Urine filtration membrane under a 4× objective, photographed by an automated digital microscope.
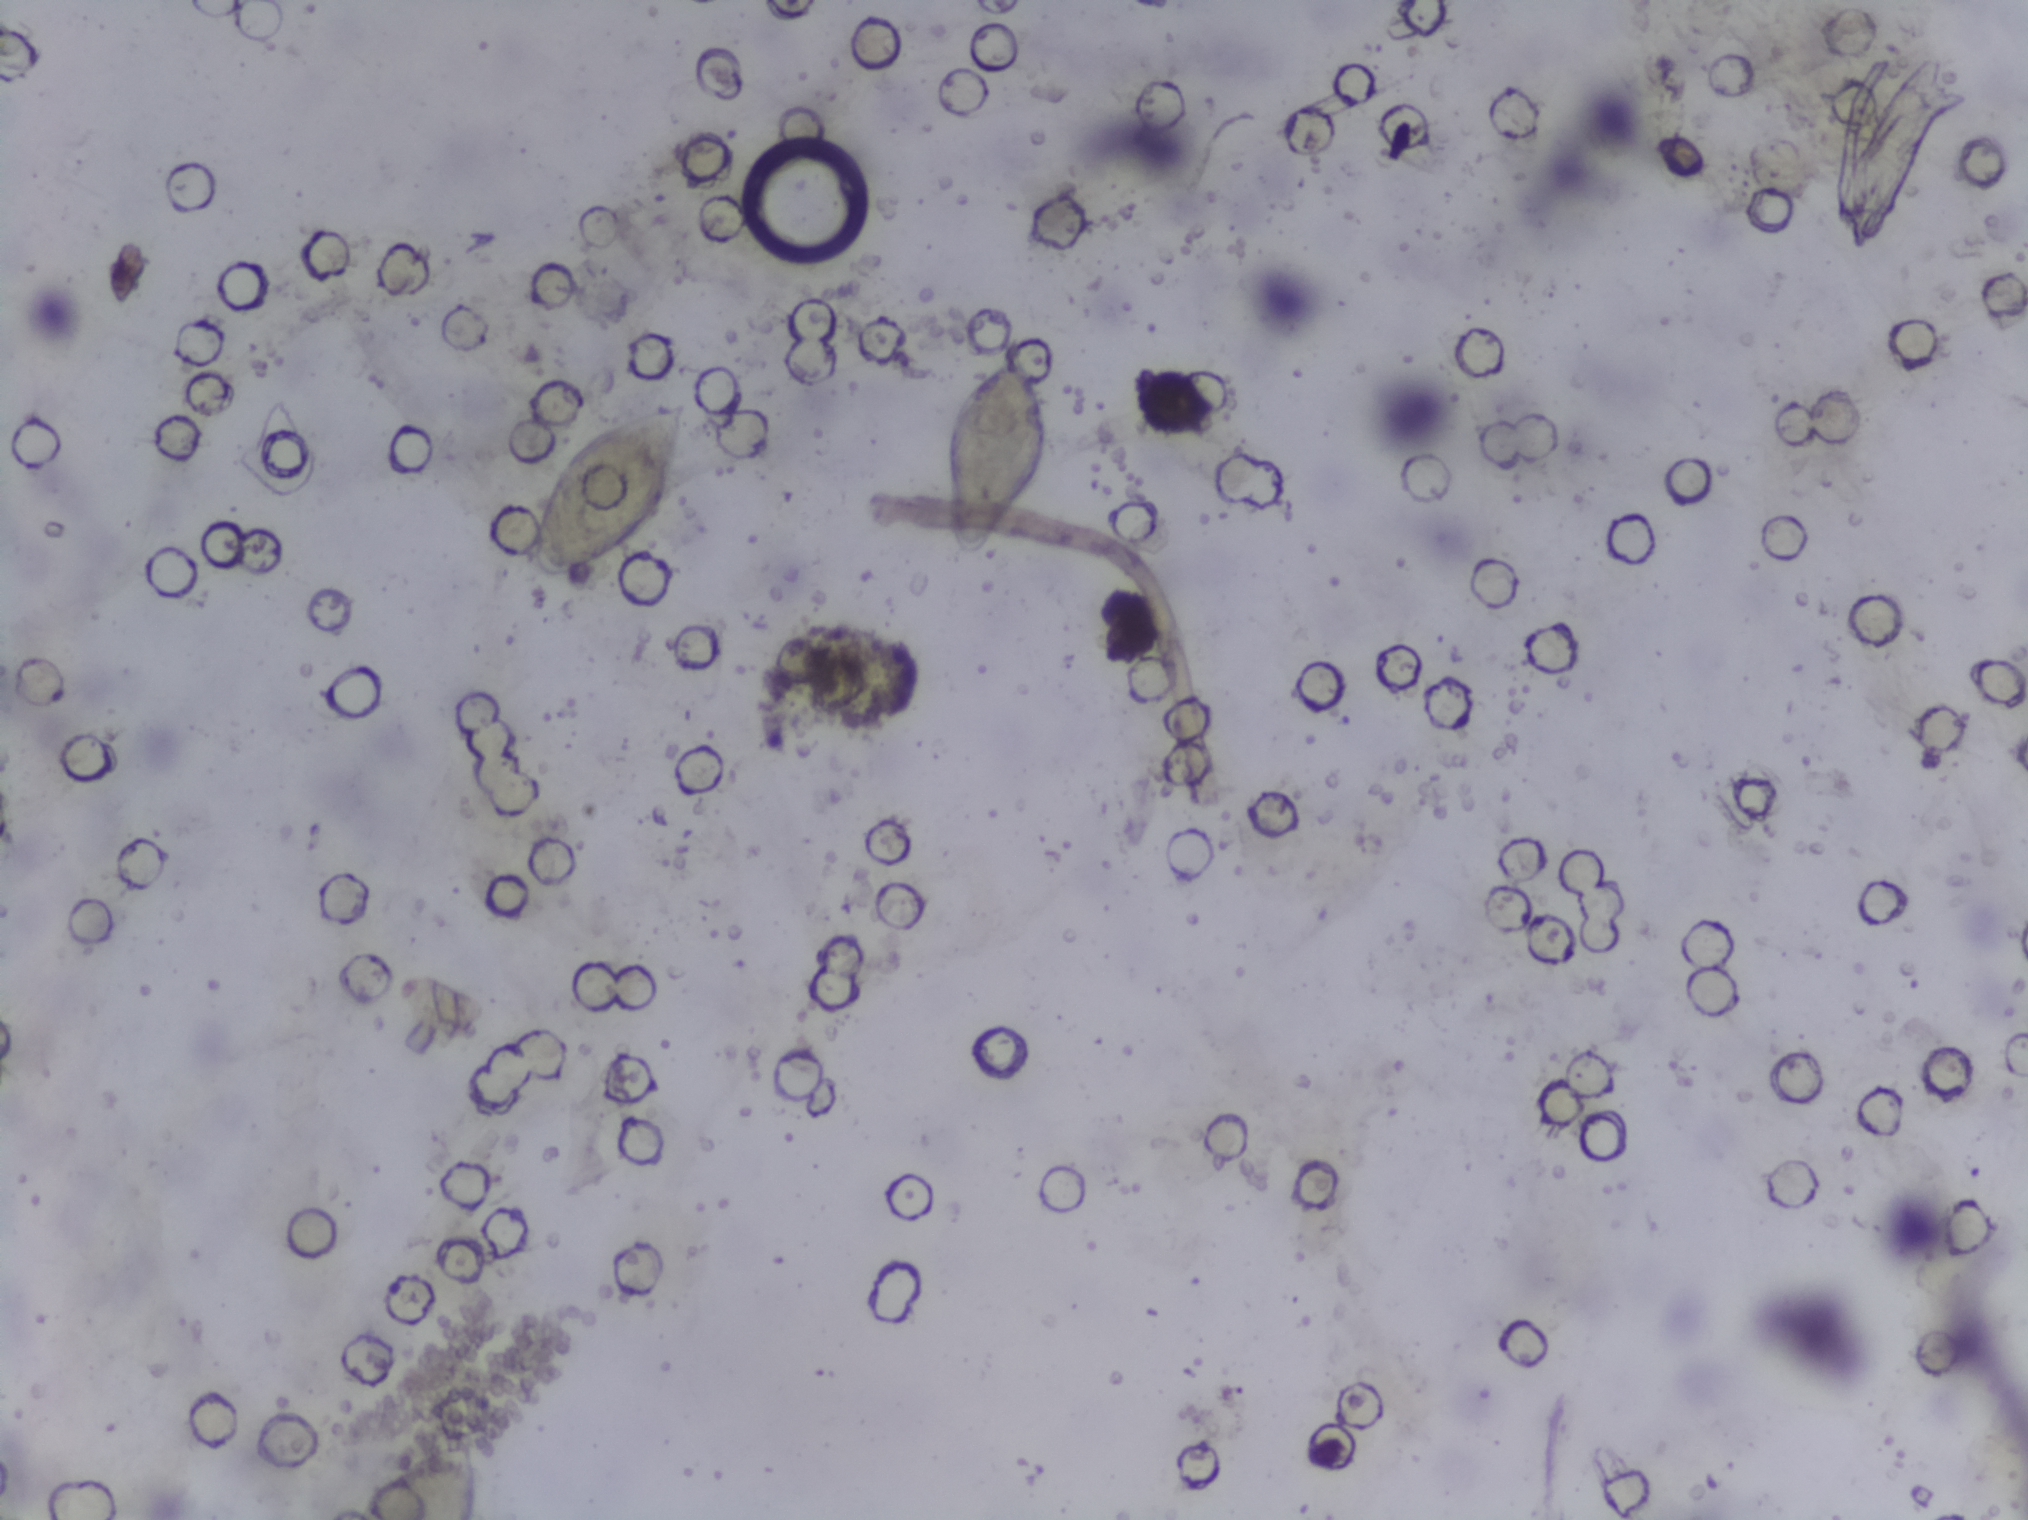
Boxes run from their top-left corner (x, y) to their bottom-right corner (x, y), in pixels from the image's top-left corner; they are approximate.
Findings: three areas outlined as Schistosoma eggs. Locations: (350, 1431) to (478, 1519) (reaching the bottom edge of the frame); (529, 401) to (688, 576); (941, 337) to (1050, 558). The marked pixels themselves, not the boxes around them, cover about 1.3% of the image. An outlined area can hold more than one egg.